Photomicrograph of a urine filtration membrane, 4× objective. Field of view: about 1.5 mm wide and 1.1 mm high.
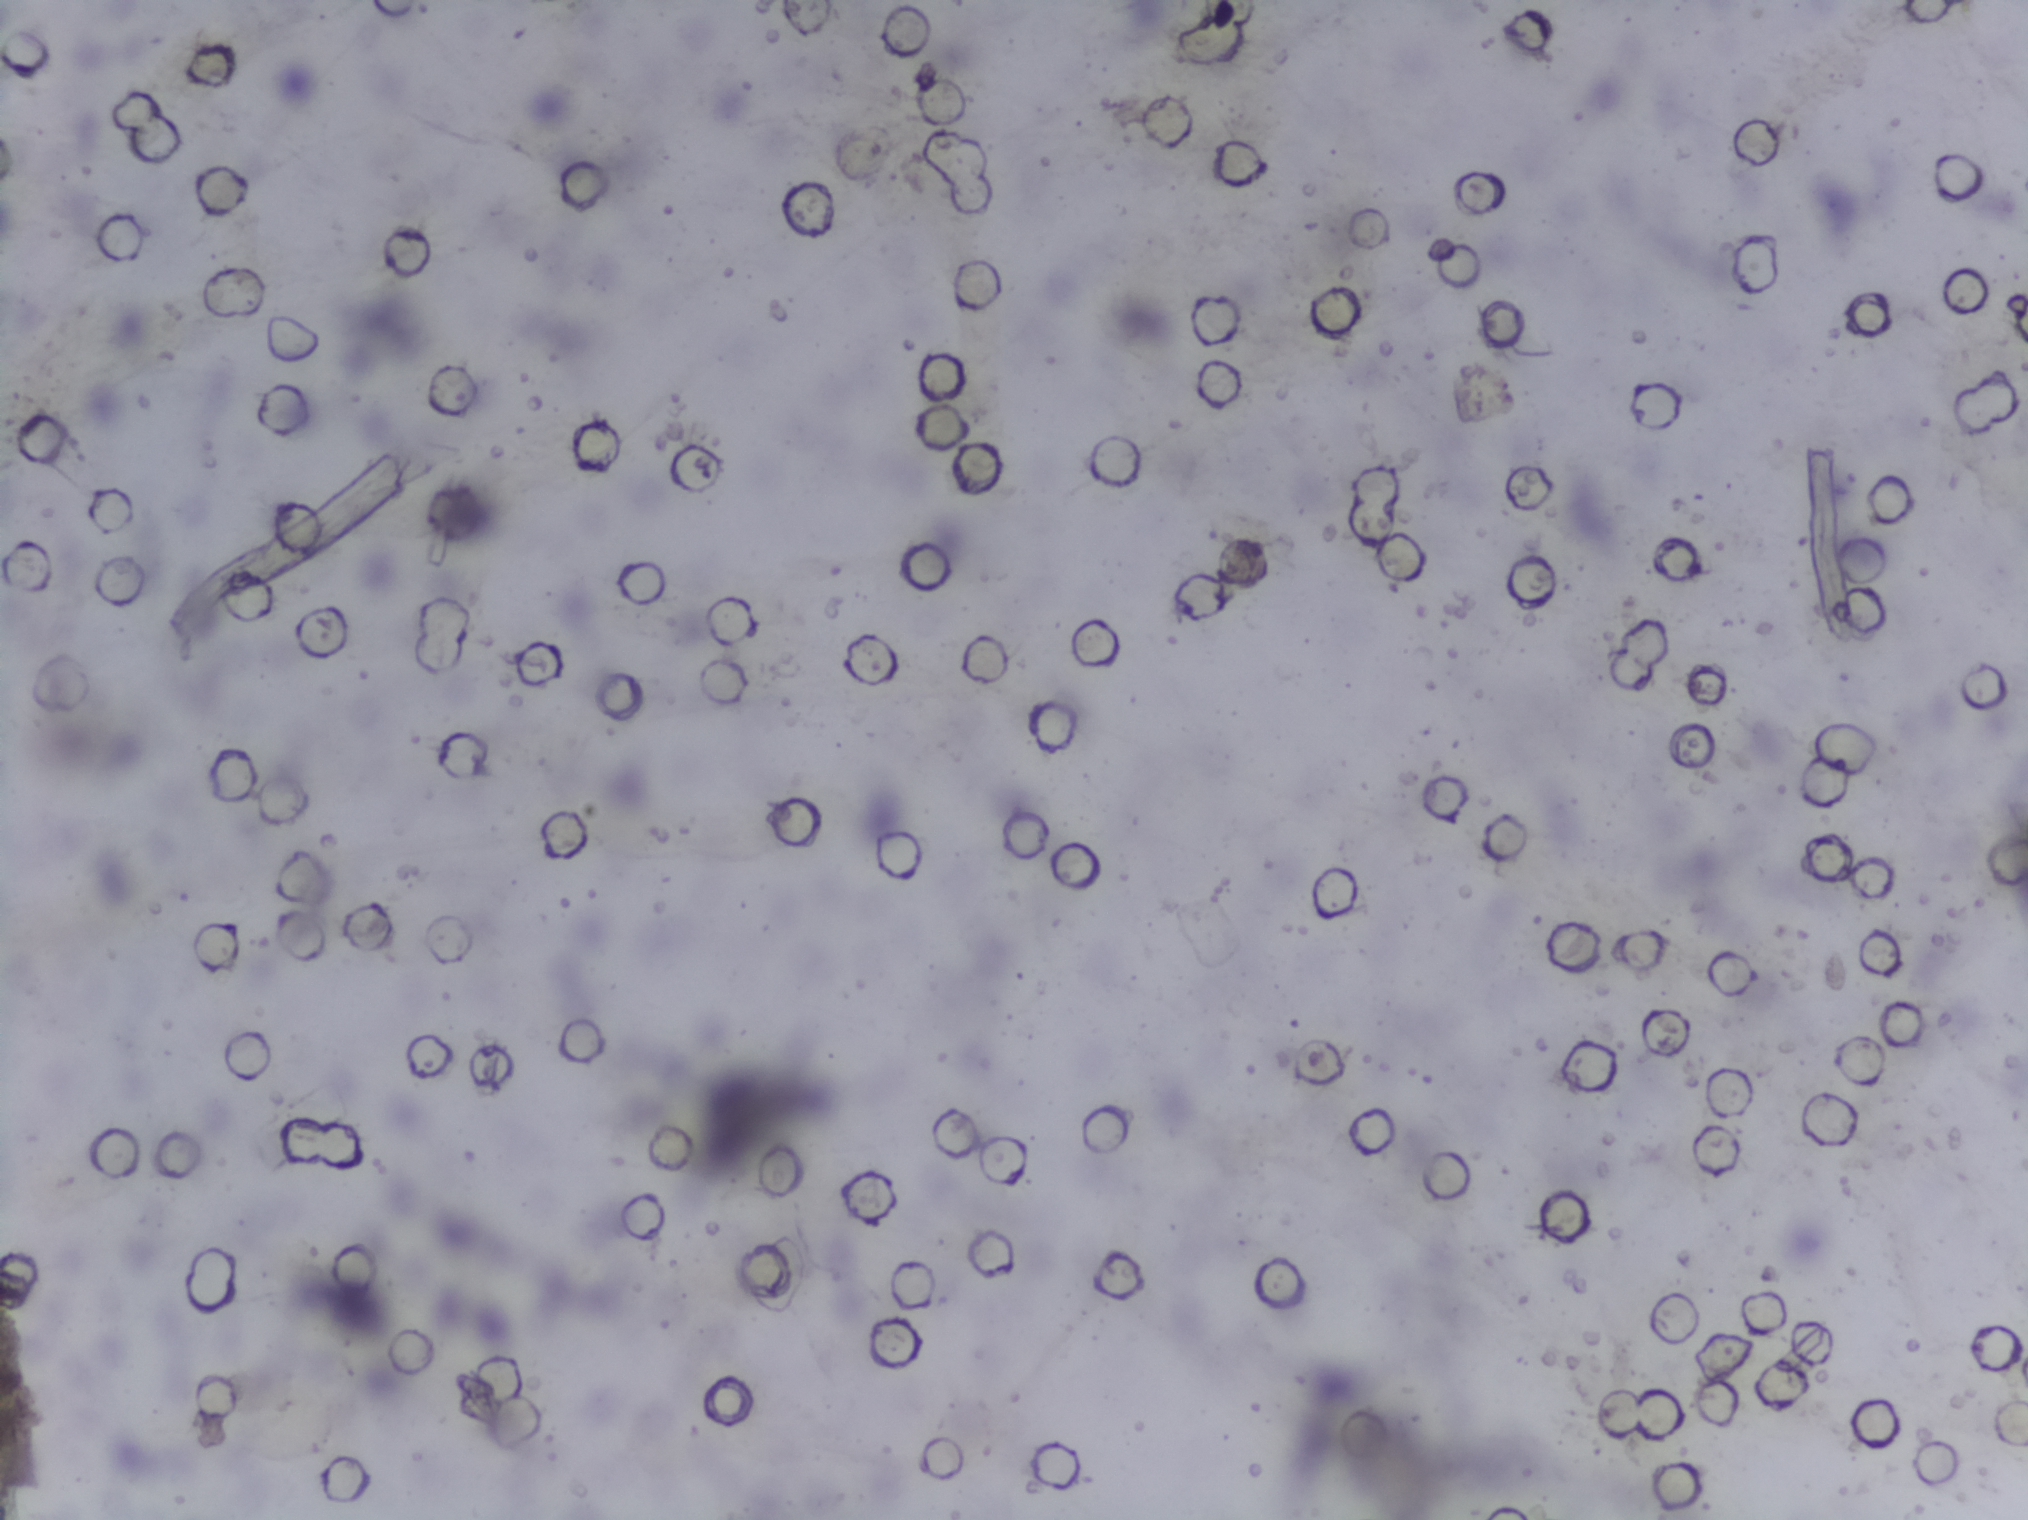
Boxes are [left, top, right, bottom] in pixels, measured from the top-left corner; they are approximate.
No area of this image was outlined as a Schistosoma egg.